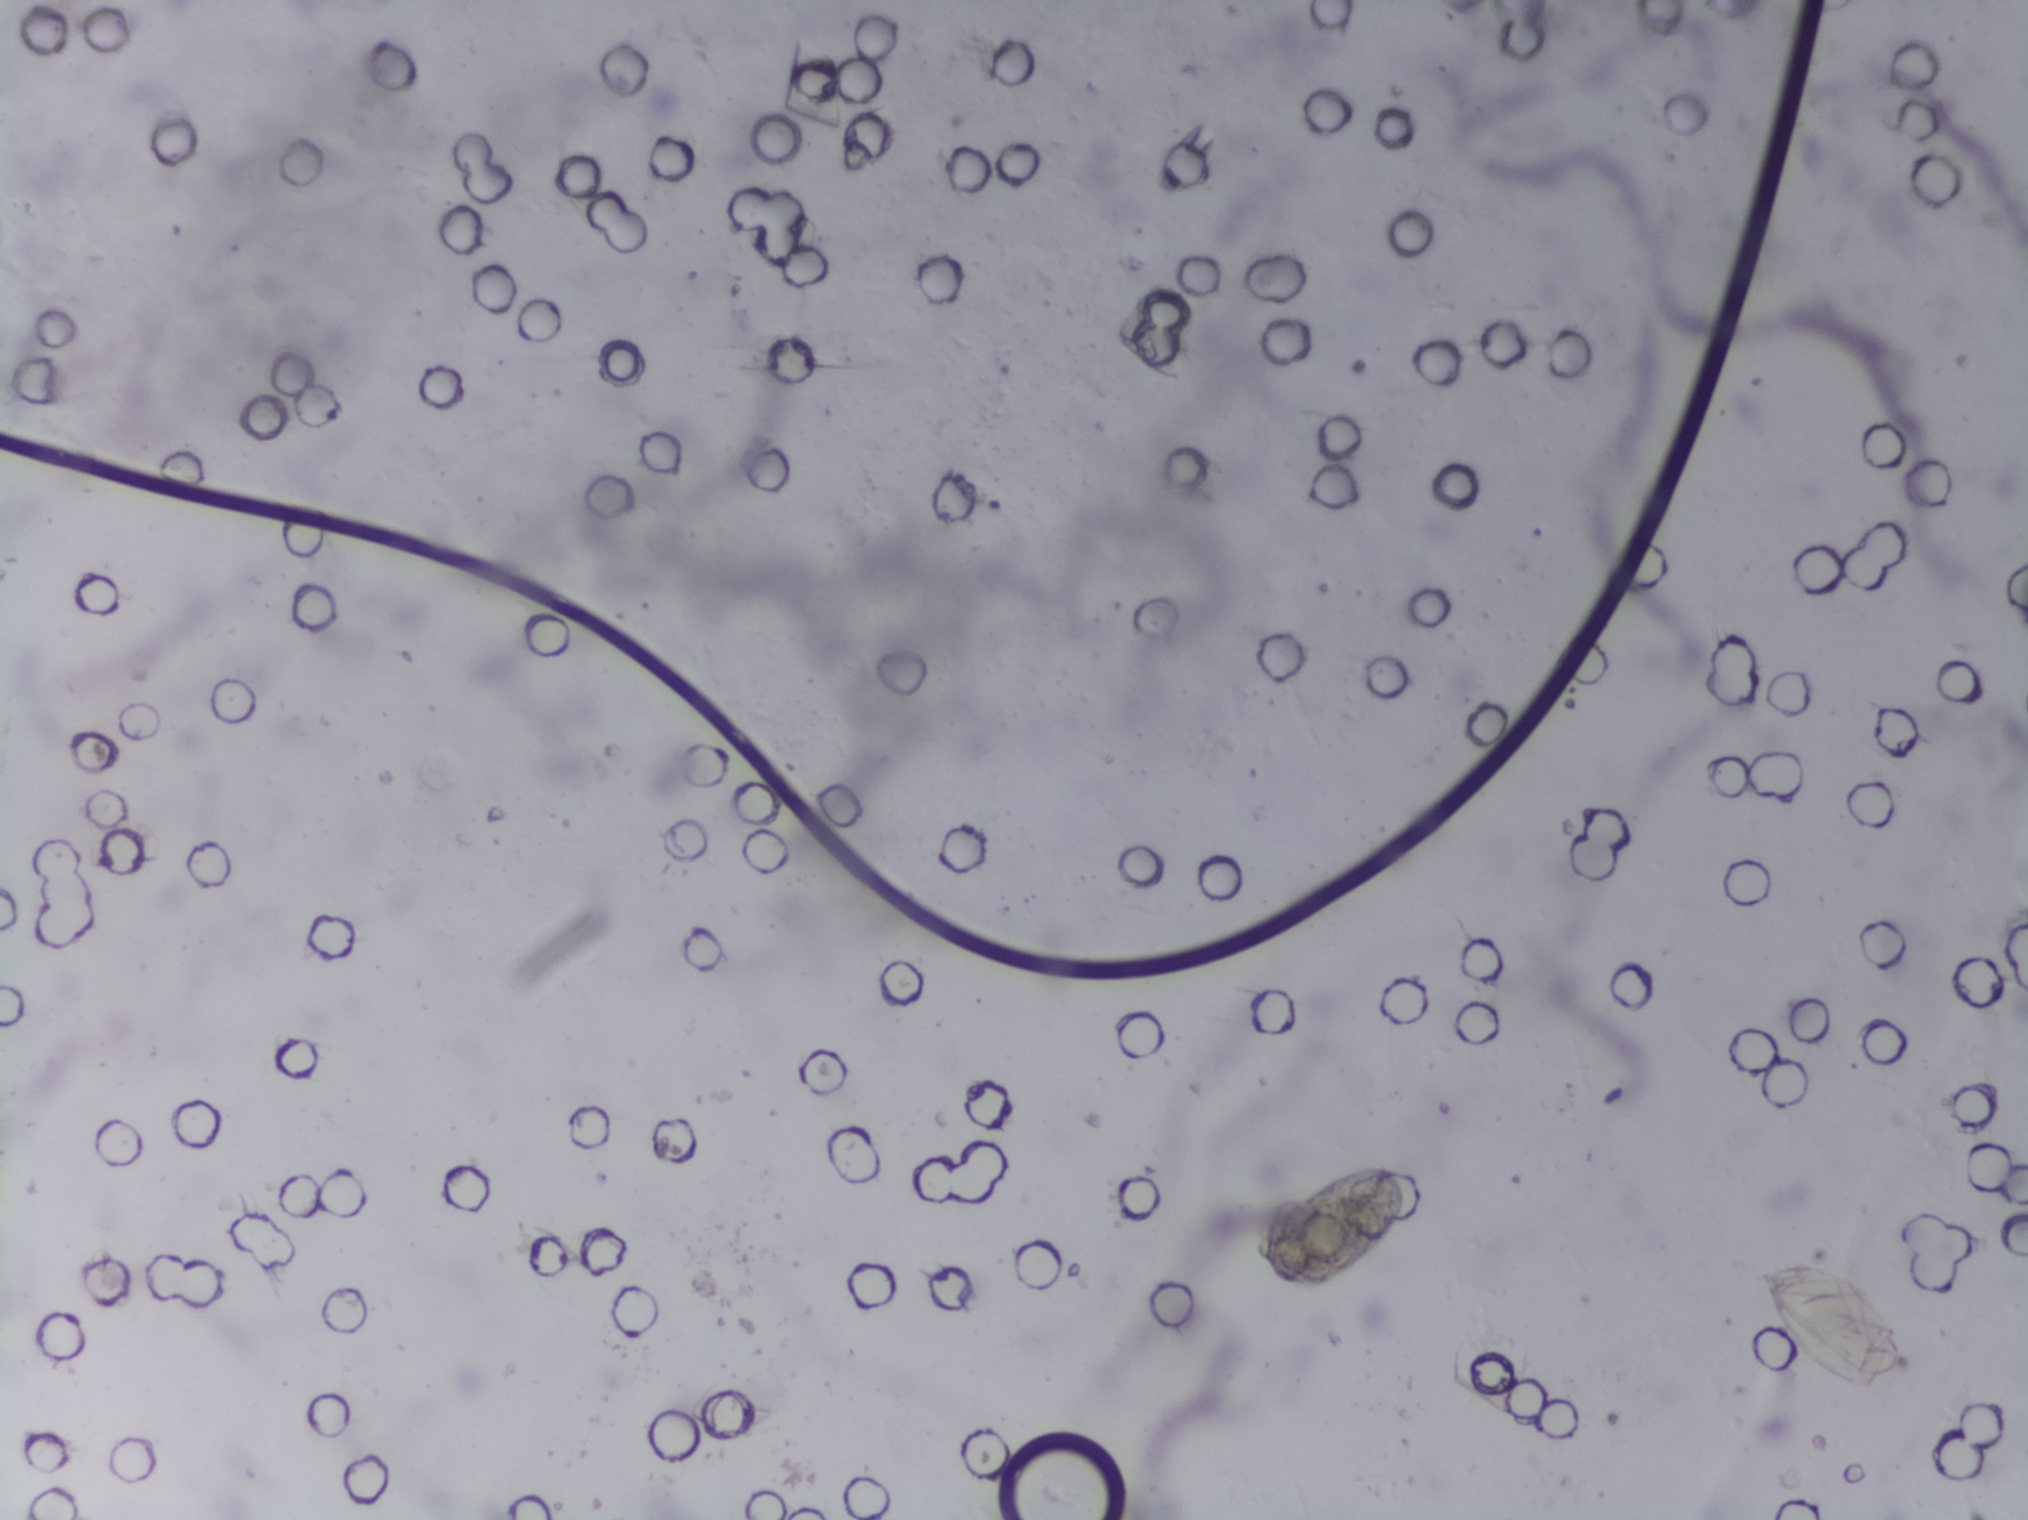
Urine filtration membrane under a 4× objective, photographed by an automated digital microscope. The field of view is about 1.5 mm × 1.1 mm.
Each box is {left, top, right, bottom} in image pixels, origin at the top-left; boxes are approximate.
Schistosoma eggs, outlined areas: {1755, 1261, 1905, 1389}. Eggs that touch can end up inside the same outlined area.